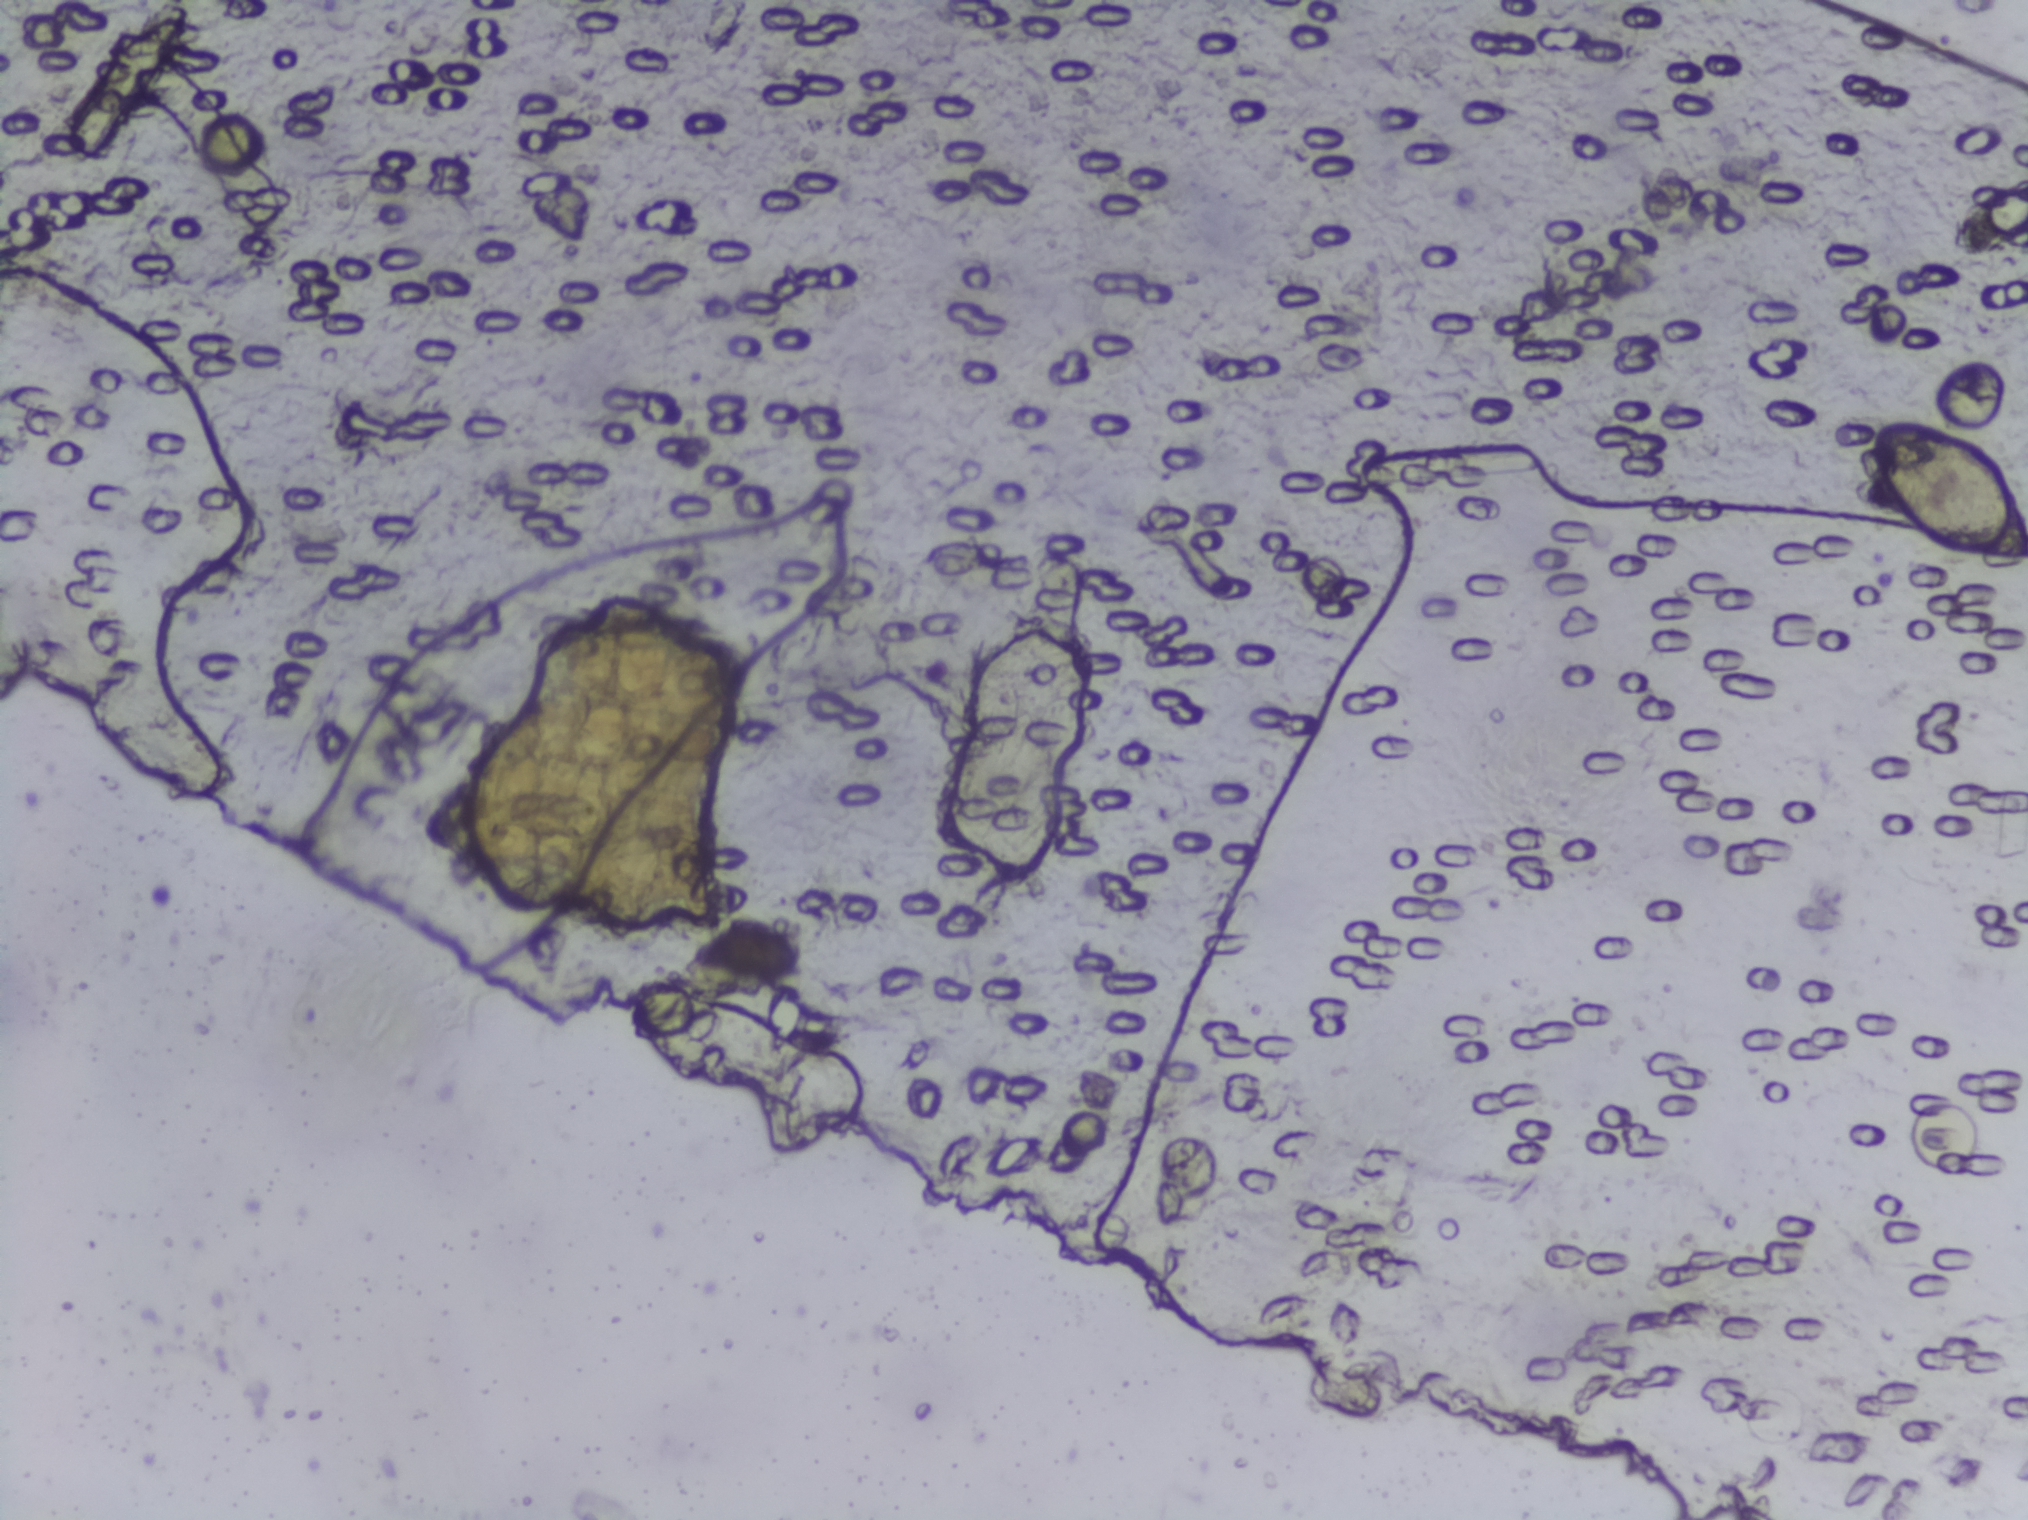
One field of view of a urine filter membrane, 4× objective, 2028 × 1520 pixels.
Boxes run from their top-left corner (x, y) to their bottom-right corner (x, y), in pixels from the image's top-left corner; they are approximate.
Areas outlined as Schistosoma eggs: (1867, 418) to (2027, 565) (reaching the right edge of the frame). The marked pixels themselves, not the box around them, cover about 0.5% of the image. A single outlined area may contain several eggs. Any one outlined egg may, rarely, be S. mansoni rather than S. haematobium.